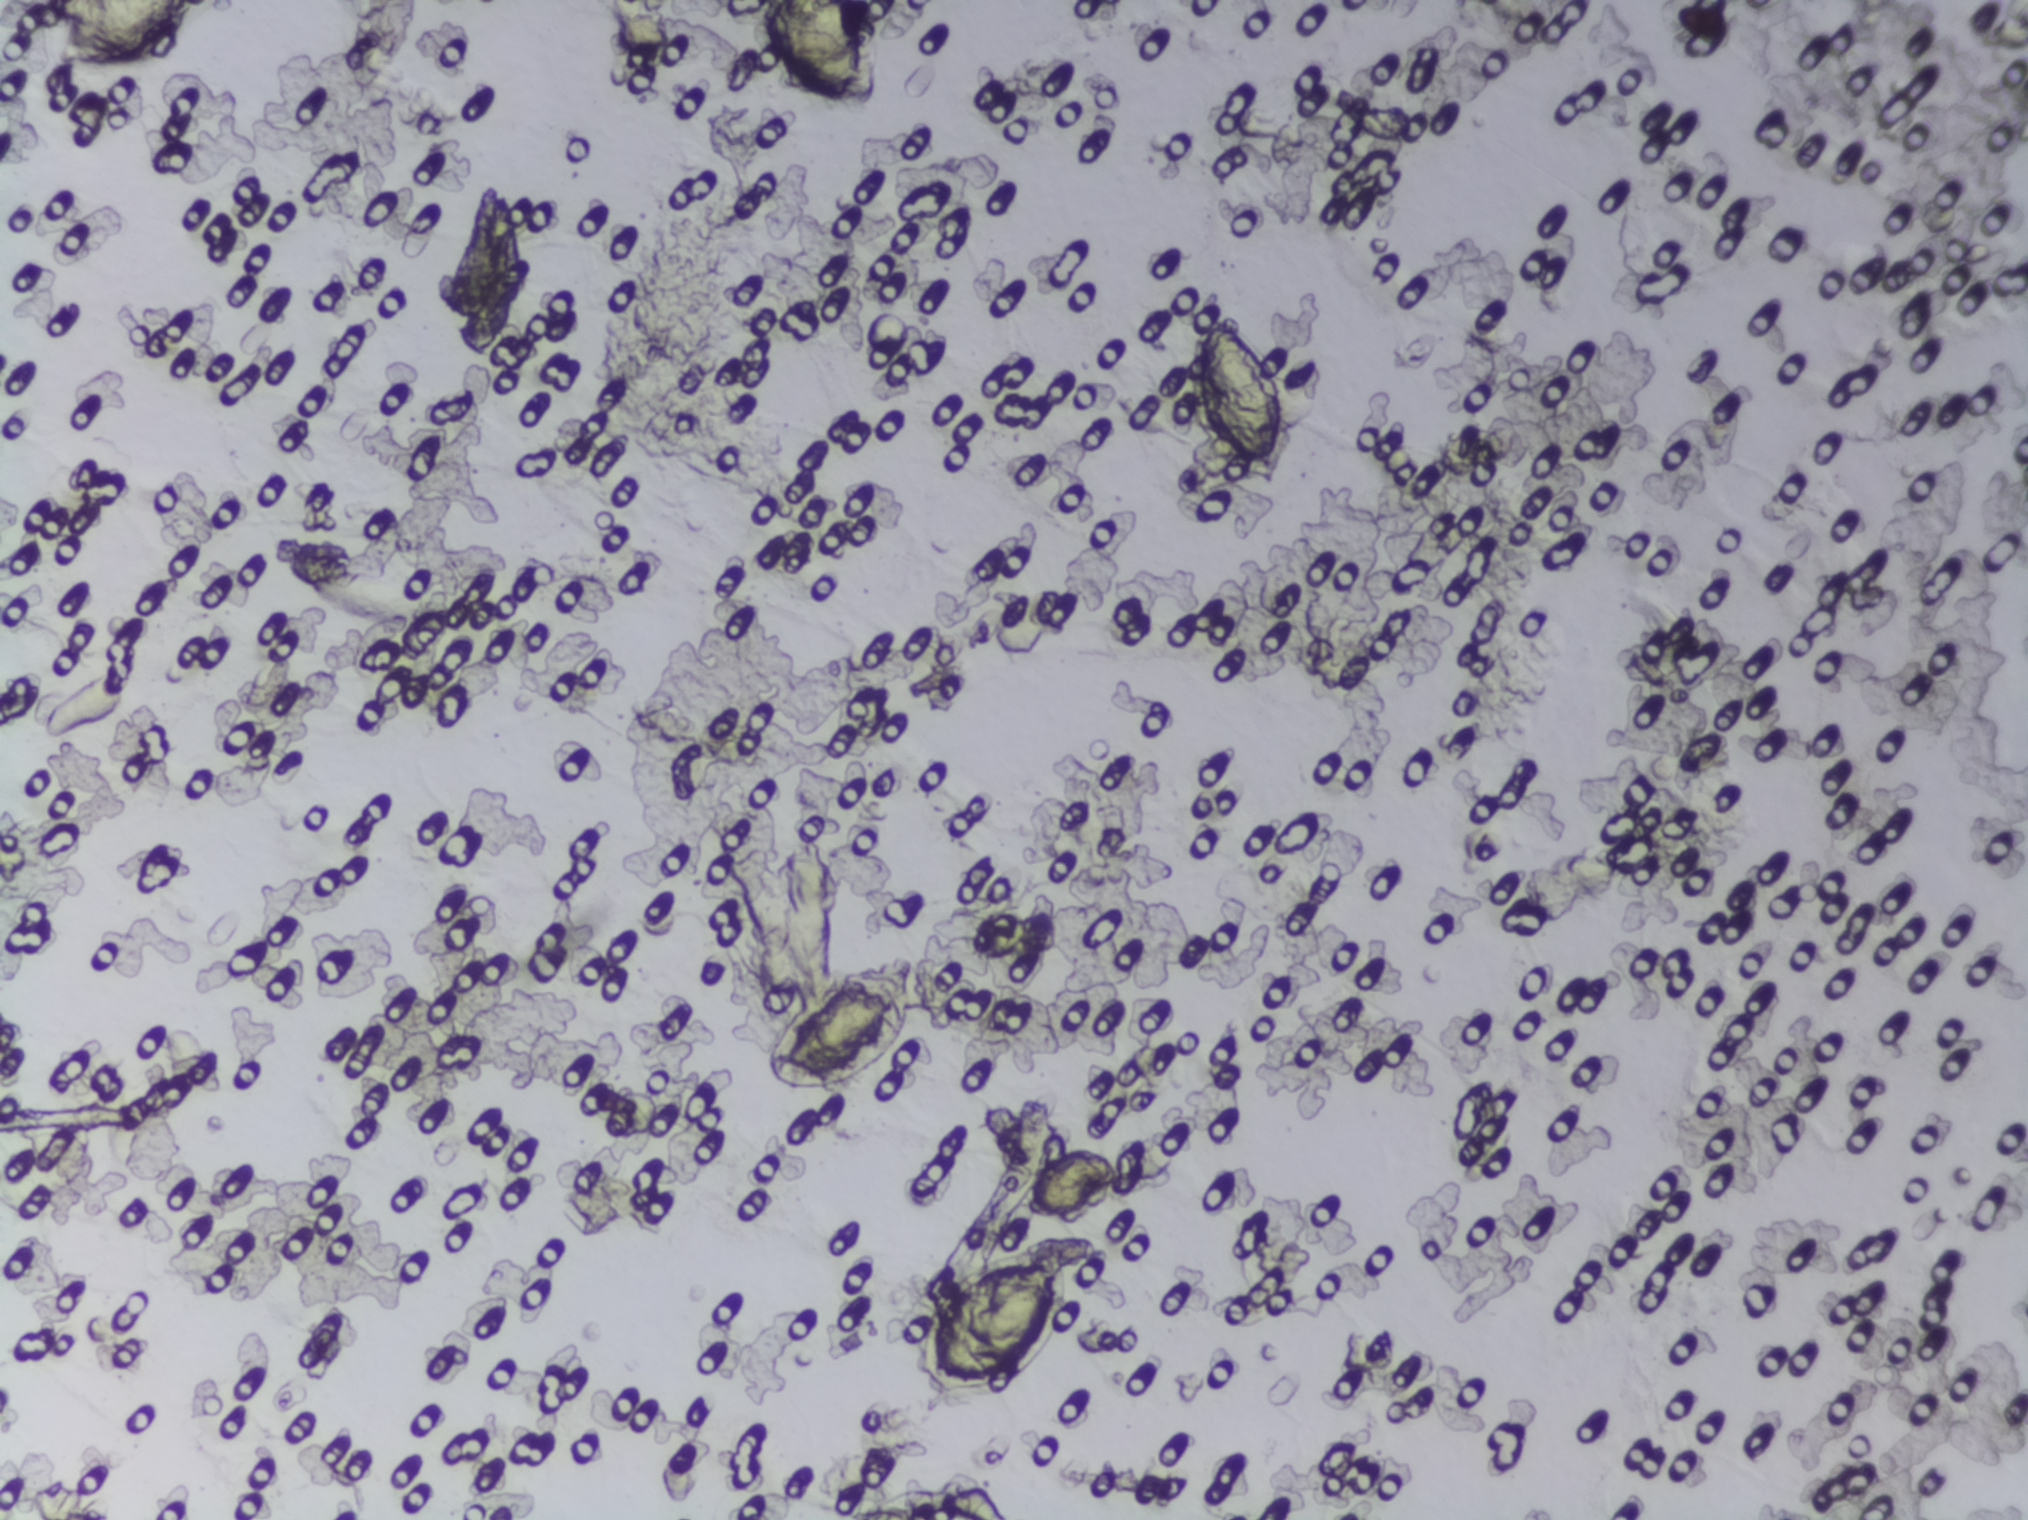
Urine filter membrane photographed through a 4× microscope objective.
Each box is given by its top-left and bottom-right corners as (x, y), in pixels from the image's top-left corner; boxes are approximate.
Areas outlined as Schistosoma eggs, left to right:
1. top-left (50, 0), bottom-right (210, 71) (reaching the top edge of the frame)
2. top-left (753, 0), bottom-right (879, 106) (reaching the top edge of the frame)
3. top-left (768, 952), bottom-right (912, 1089)
4. top-left (915, 1235), bottom-right (1068, 1392)
5. top-left (1188, 309), bottom-right (1285, 484)
Marked pixels, not the boxes around them: about 2.0% of the image. An outlined area can hold more than one egg.